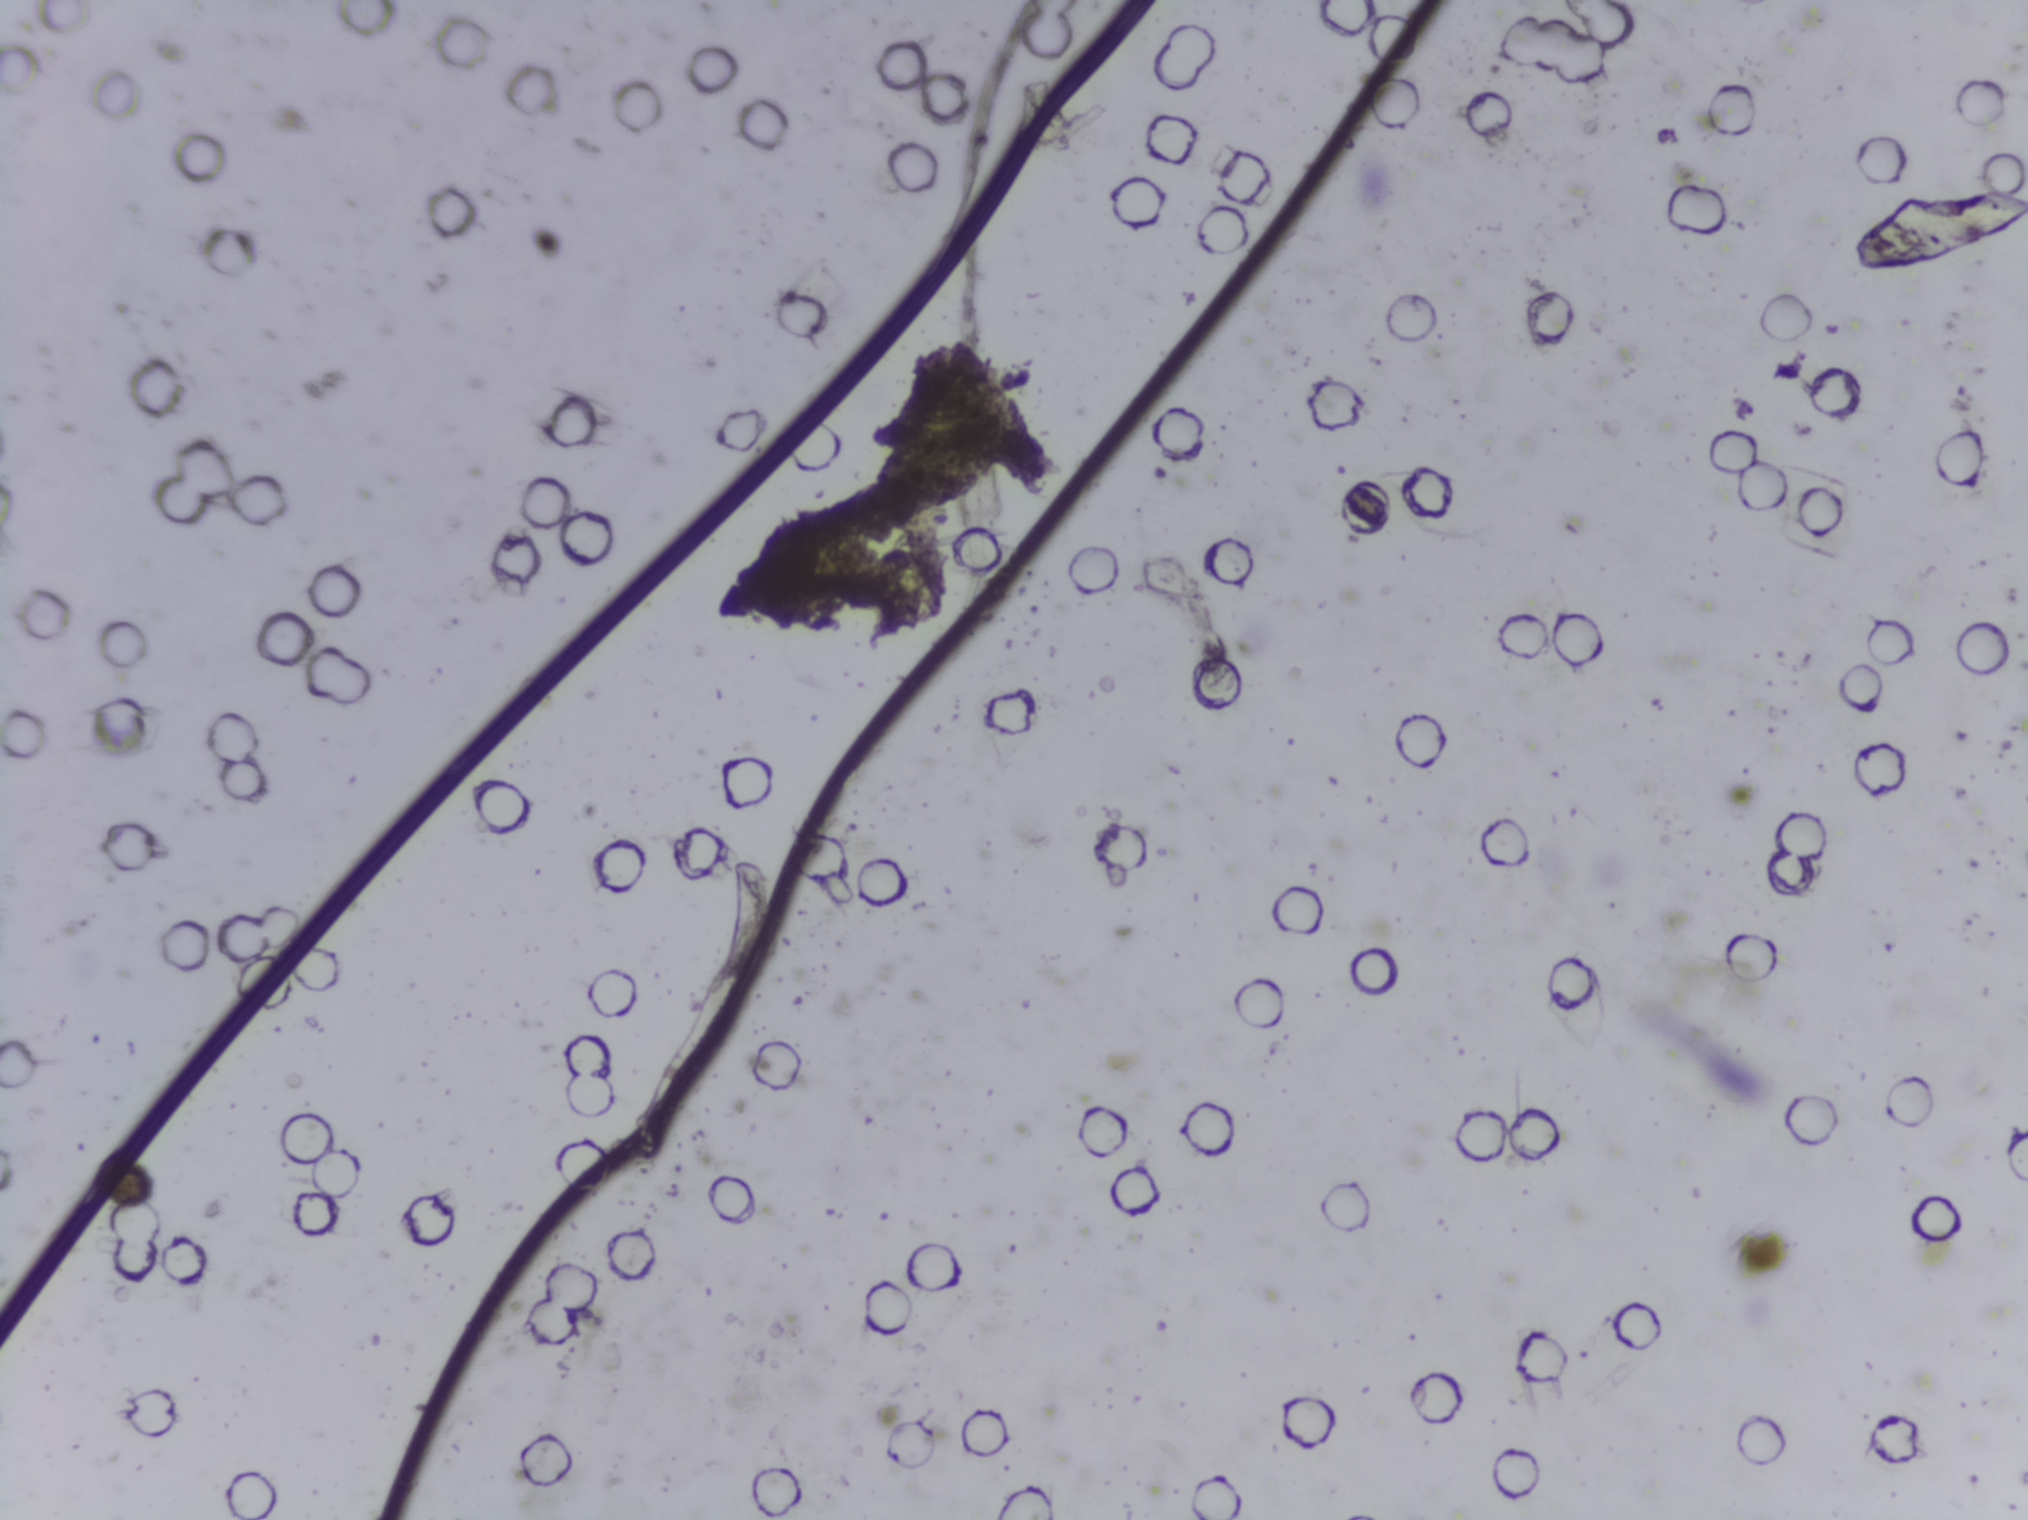
One field of view of a urine filter membrane, 4× objective, 2028 × 1520 pixels. The image covers about 1.5 × 1.1 mm of the membrane.
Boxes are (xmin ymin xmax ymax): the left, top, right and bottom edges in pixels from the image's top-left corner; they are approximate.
The expert annotation marks no Schistosoma egg in this field of view.